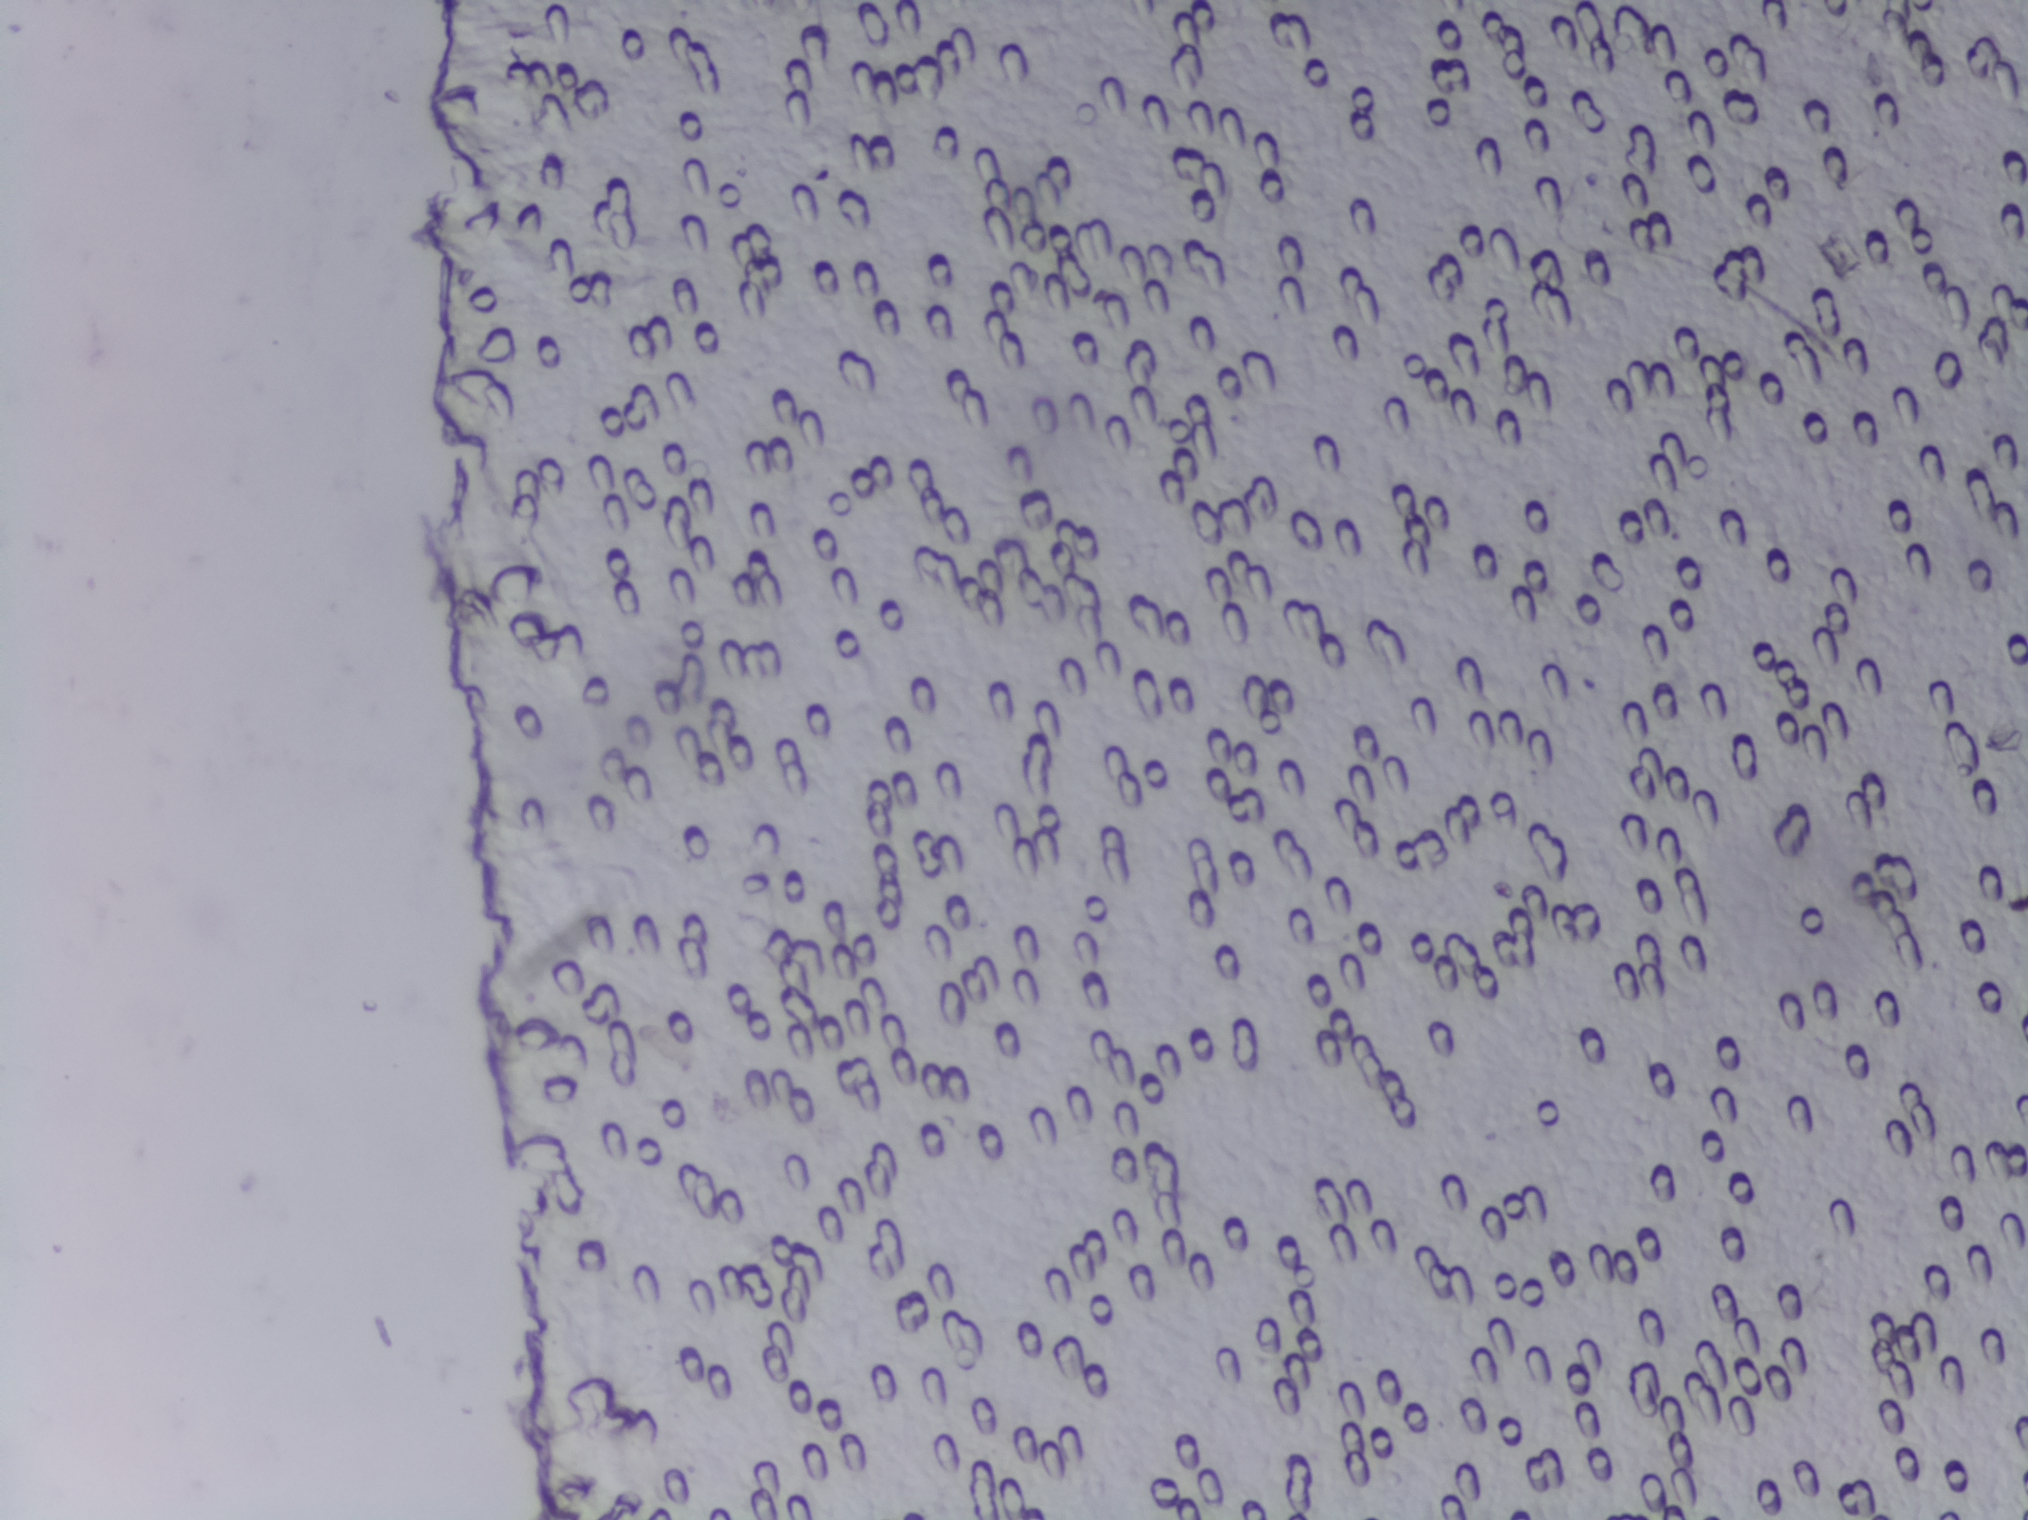
Photomicrograph of a urine filtration membrane, 4× objective.
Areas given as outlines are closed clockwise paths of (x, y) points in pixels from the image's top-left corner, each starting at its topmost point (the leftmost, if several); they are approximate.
No area of this image was outlined as a Schistosoma egg.